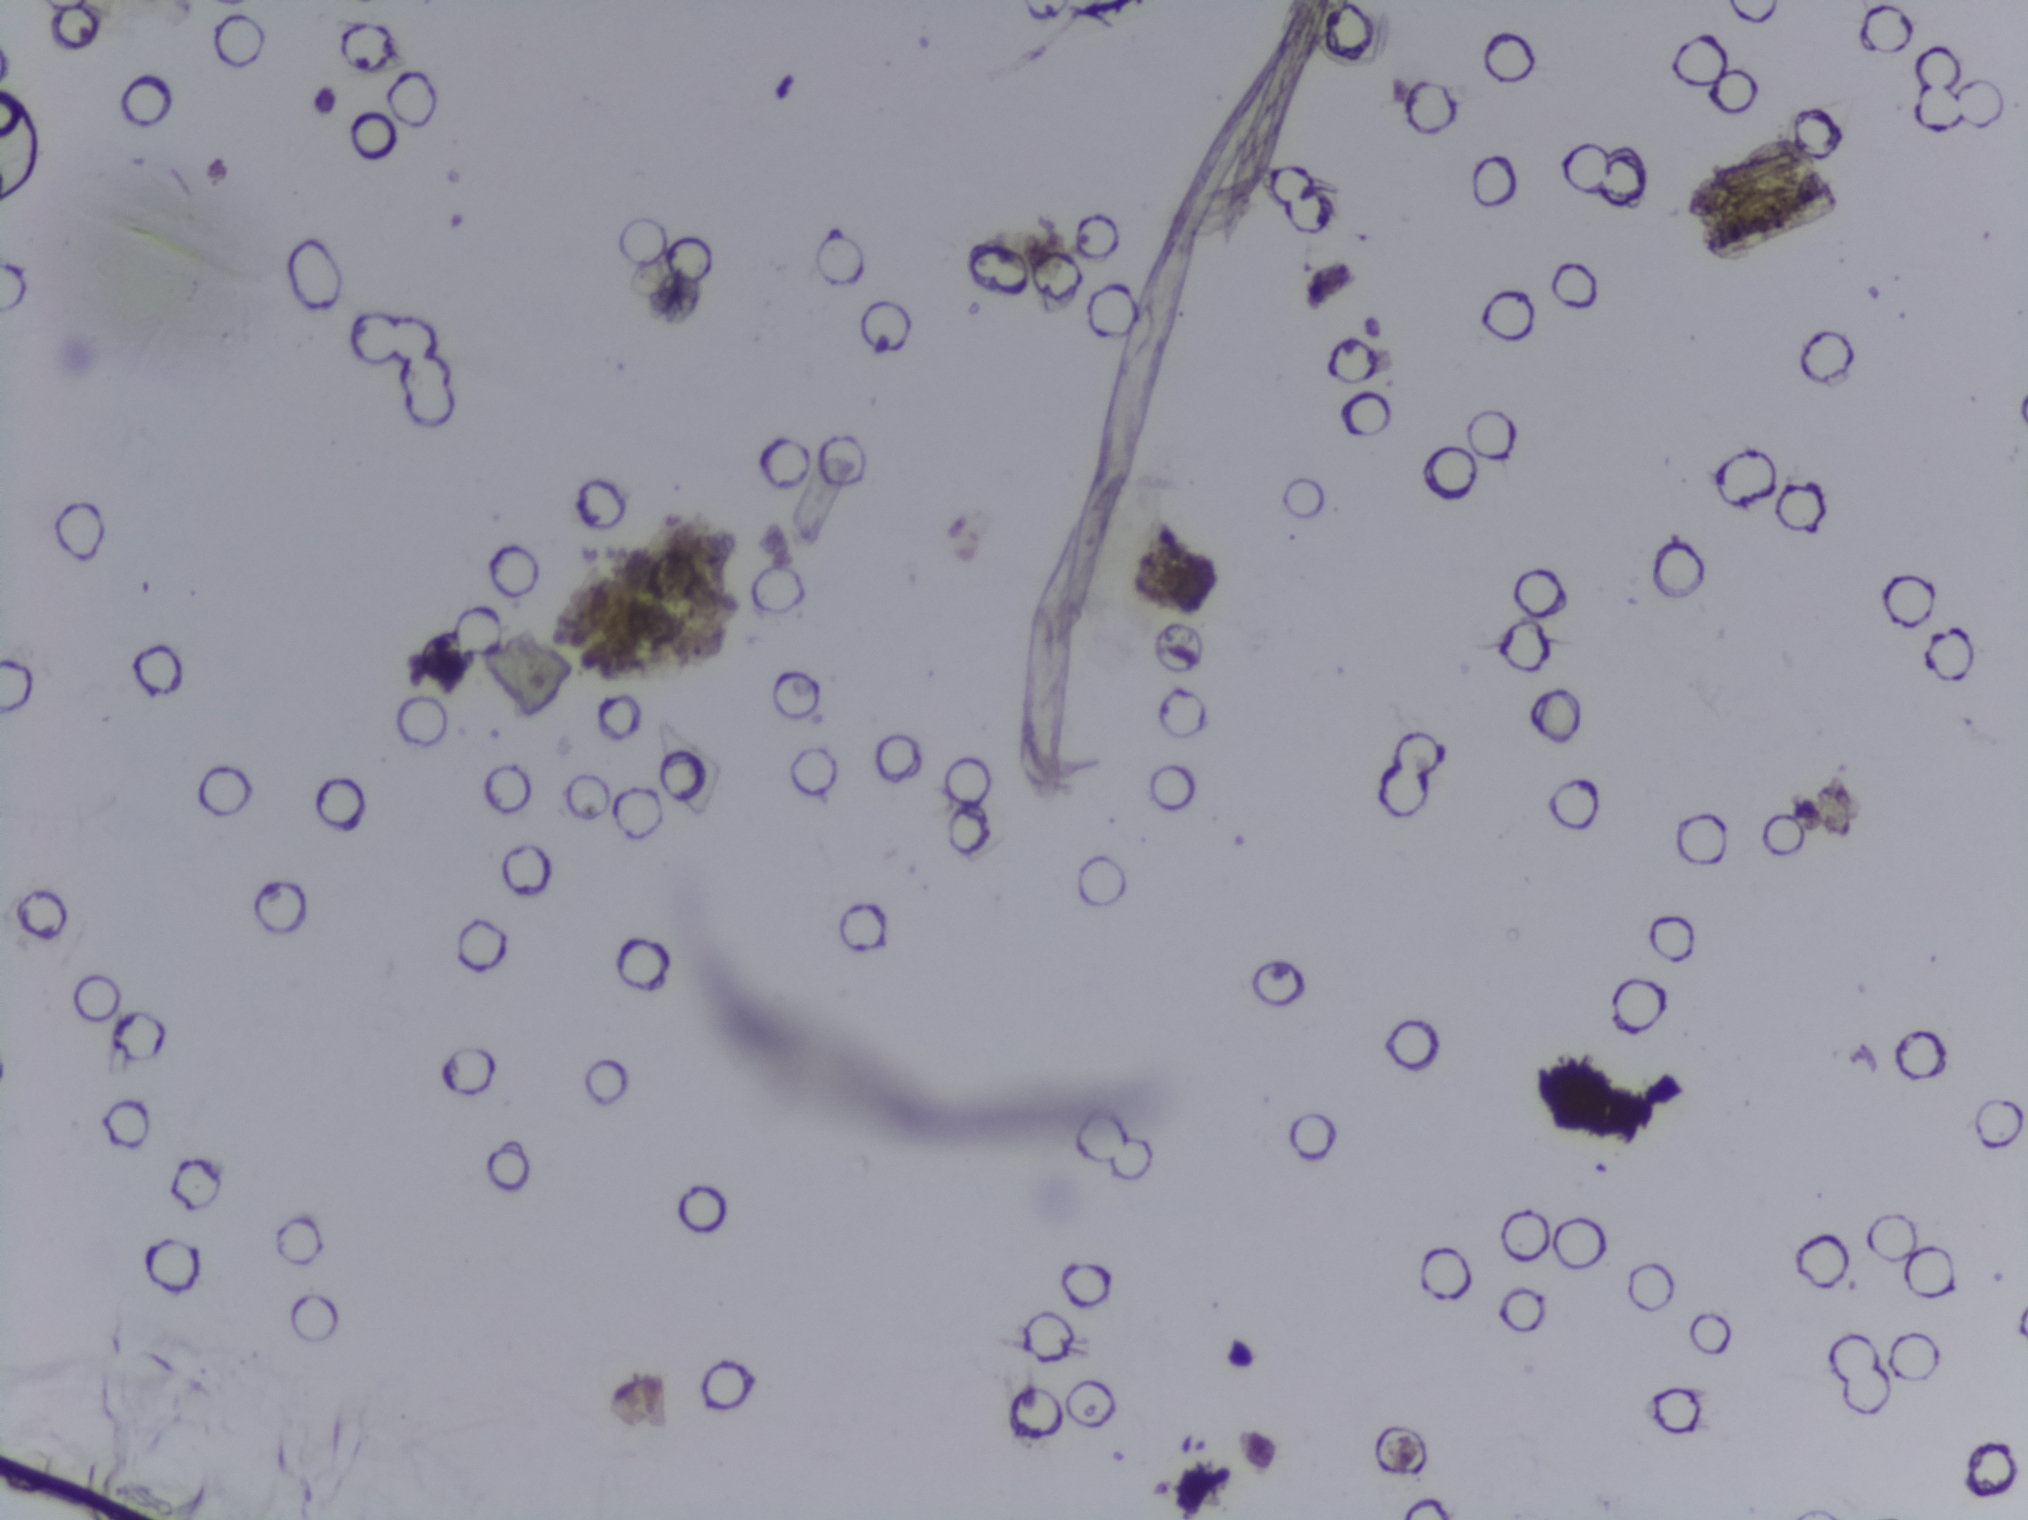
One field of view of a urine filter membrane, 4× objective, 2028 × 1520 pixels.
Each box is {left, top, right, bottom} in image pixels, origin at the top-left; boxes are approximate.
The expert annotation marks no Schistosoma egg in this field of view.